One field of view of a urine filter membrane, 4× objective, 2028 × 1520 pixels.
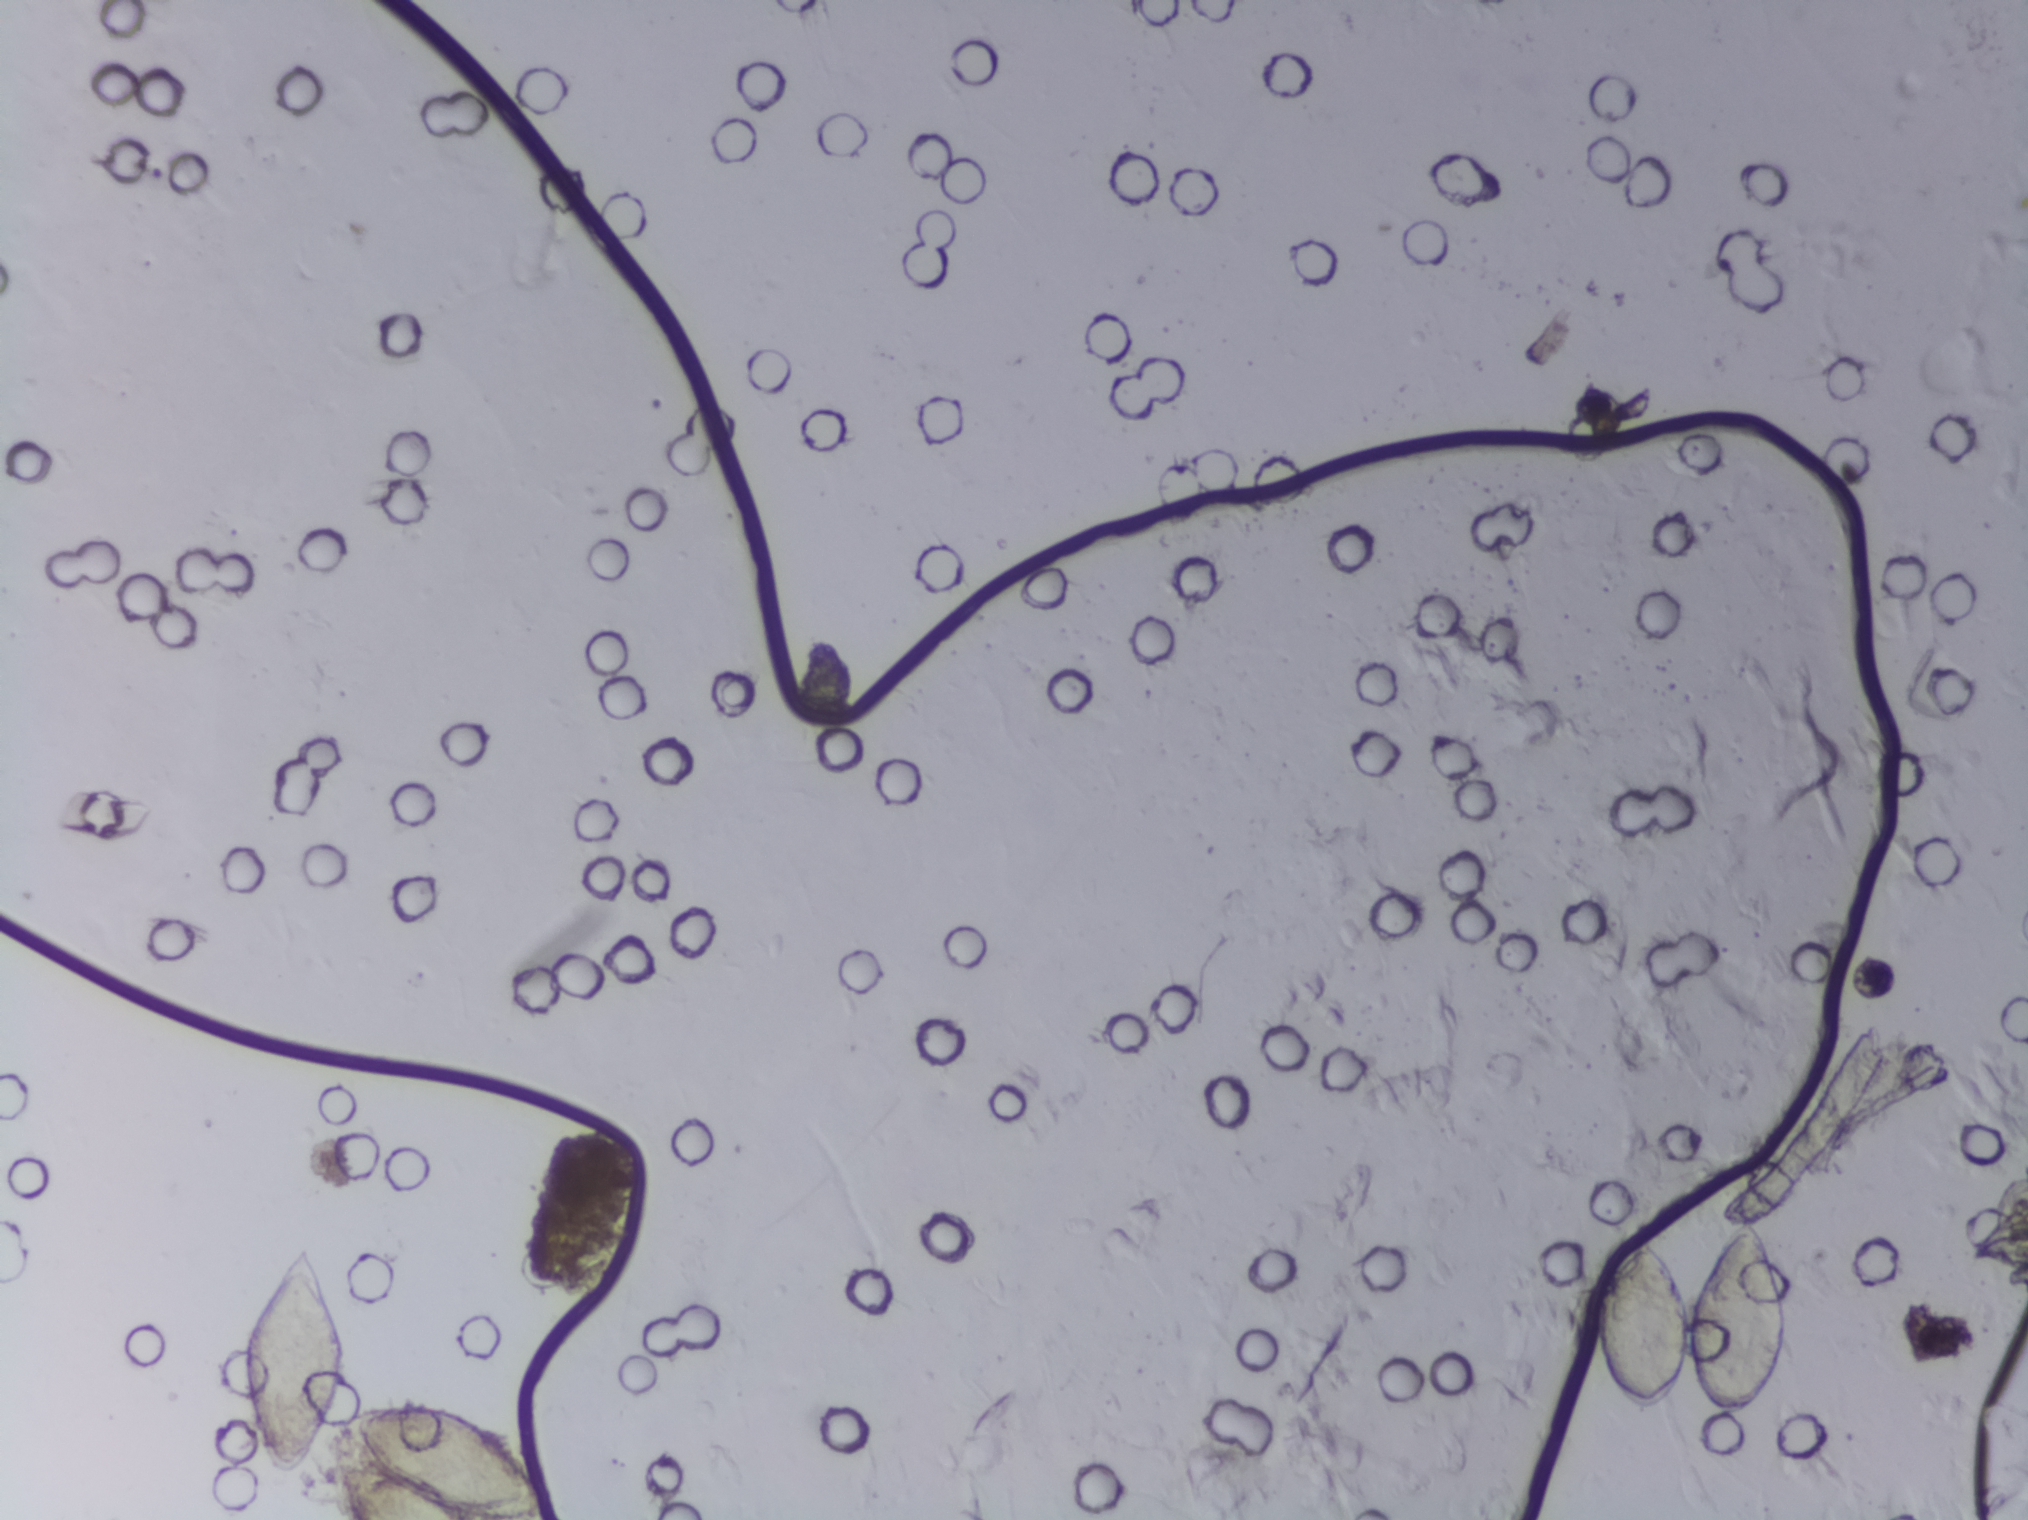
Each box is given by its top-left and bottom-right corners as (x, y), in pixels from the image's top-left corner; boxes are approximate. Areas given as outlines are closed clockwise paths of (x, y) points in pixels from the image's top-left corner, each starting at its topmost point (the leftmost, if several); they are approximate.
Findings: two areas outlined as Schistosoma eggs. Locations, left to right: outline (309, 1239), (331, 1272), (351, 1335), (351, 1370), (337, 1416), (387, 1403), (441, 1403), (485, 1416), (534, 1455), (555, 1502), (553, 1519), (343, 1519), (328, 1484), (326, 1452), (348, 1444), (333, 1432), (304, 1480), (277, 1484), (264, 1475), (247, 1437), (233, 1349), (258, 1295) (reaching the bottom edge of the frame); box top-left (1591, 1209), bottom-right (1792, 1428). Marked pixels, not the box and the outline around them: about 2.4% of the image. An outlined area can hold more than one egg. Any one outlined egg may, rarely, be S. mansoni rather than S. haematobium.